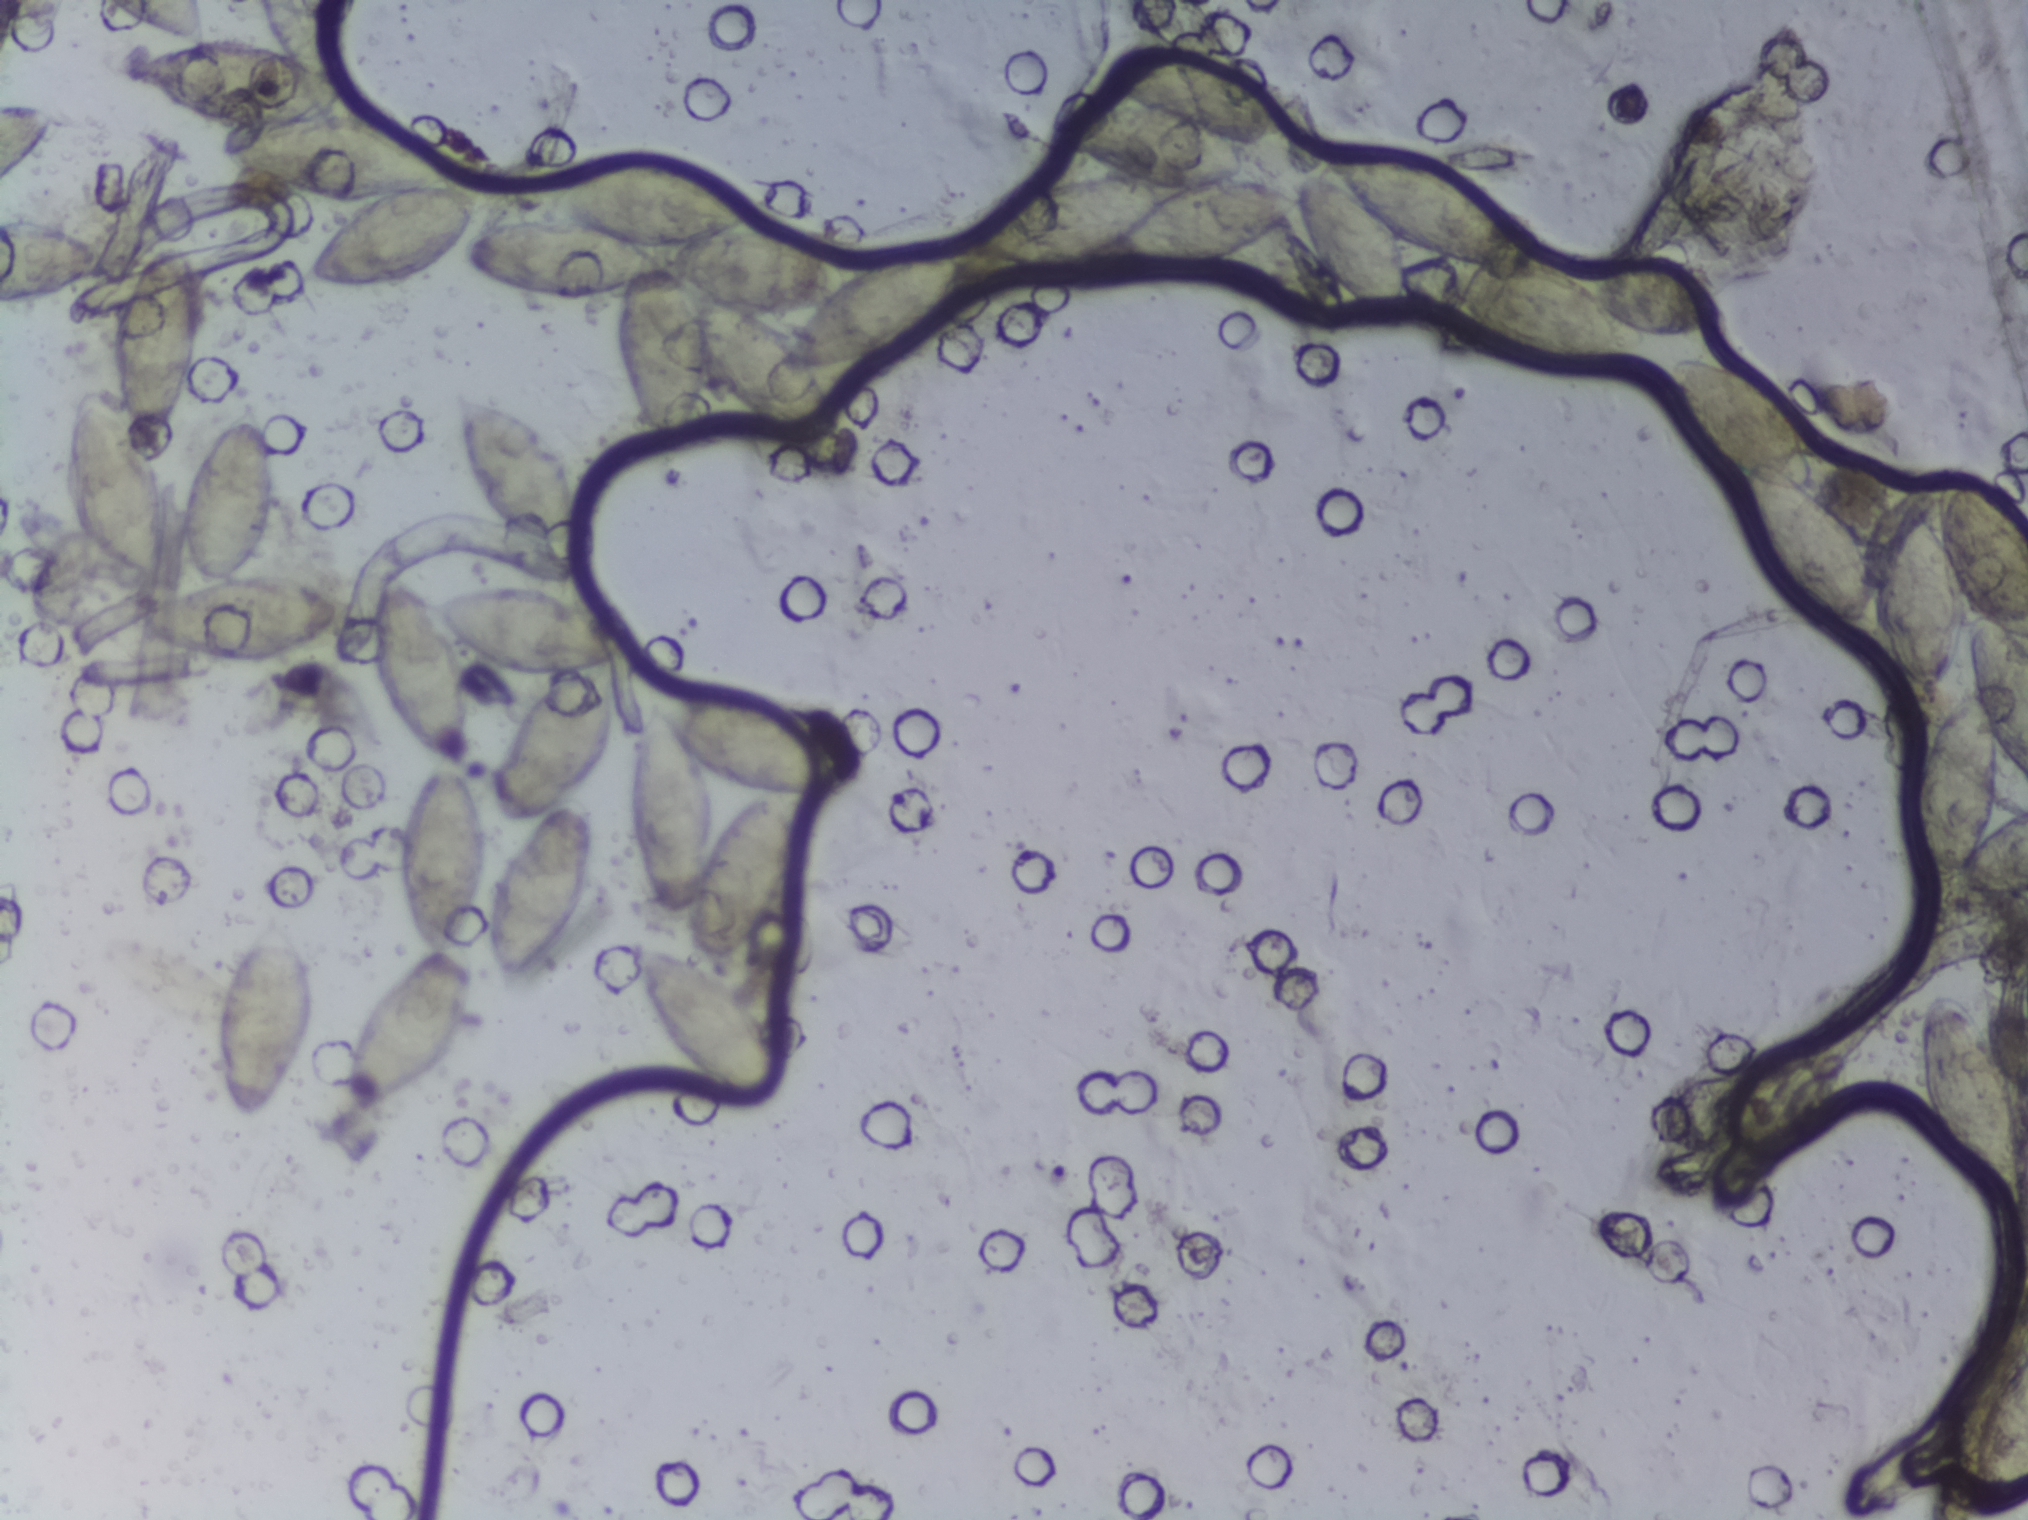
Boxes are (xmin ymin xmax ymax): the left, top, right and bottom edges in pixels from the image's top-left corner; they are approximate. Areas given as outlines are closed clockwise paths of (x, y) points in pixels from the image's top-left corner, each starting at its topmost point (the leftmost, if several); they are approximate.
The expert annotation outlines Schistosoma eggs in ten areas, left to right: box (xmin=0 ymin=99 xmax=59 ymax=185) (reaching the left edge of the frame); box (xmin=0 ymin=206 xmax=111 ymax=309) (reaching the left edge of the frame); outline (167, 236), (189, 238), (205, 274), (195, 387), (162, 451), (175, 510), (171, 585), (190, 580), (178, 544), (178, 490), (229, 411), (247, 396), (255, 398), (277, 440), (277, 465), (273, 529), (252, 565), (313, 580), (345, 604), (345, 625), (329, 641), (292, 657), (220, 665), (146, 634), (136, 618), (148, 602), (98, 570), (70, 529), (66, 427), (80, 386), (110, 389), (112, 306), (138, 254) (a cluster of eggs); box (xmin=209 ymin=906 xmax=316 ymax=1125); outline (454, 383), (473, 383), (541, 416), (580, 469), (592, 564), (578, 581), (558, 586), (614, 623), (623, 640), (623, 731), (581, 796), (590, 803), (598, 839), (582, 908), (530, 976), (505, 986), (485, 952), (485, 896), (519, 832), (490, 797), (485, 748), (500, 740), (538, 681), (497, 675), (458, 652), (475, 719), (475, 764), (467, 776), (482, 788), (490, 822), (486, 878), (467, 935), (476, 962), (474, 1001), (458, 1051), (434, 1079), (347, 1127), (341, 1078), (355, 1012), (429, 945), (406, 911), (398, 884), (403, 812), (429, 770), (389, 723), (372, 672), (370, 608), (381, 564), (415, 575), (434, 596), (463, 582), (543, 576), (475, 511), (461, 459) (a cluster of eggs); box (xmin=631 ymin=686 xmax=848 ymax=1111) (a cluster of eggs); outline (96, 0), (205, 0), (214, 39), (246, 37), (316, 65), (349, 92), (348, 109), (433, 142), (465, 178), (485, 184), (474, 230), (538, 214), (523, 195), (524, 182), (535, 172), (607, 147), (651, 145), (709, 161), (752, 191), (763, 213), (825, 235), (851, 267), (873, 253), (927, 245), (959, 255), (960, 242), (983, 225), (1003, 195), (1041, 193), (1097, 173), (1058, 136), (1054, 116), (1062, 104), (1101, 87), (1102, 61), (1111, 55), (1198, 45), (1256, 75), (1291, 118), (1285, 140), (1249, 151), (1250, 173), (1286, 182), (1303, 170), (1323, 168), (1324, 153), (1344, 139), (1430, 146), (1488, 179), (1534, 228), (1544, 260), (1582, 279), (1589, 266), (1609, 259), (1668, 260), (1709, 286), (1728, 314), (1721, 329), (1705, 336), (1645, 334), (1642, 360), (1553, 365), (1510, 360), (1458, 339), (1418, 299), (1417, 323), (1385, 335), (1343, 307), (1323, 323), (1277, 318), (1240, 294), (1218, 266), (1162, 272), (1109, 261), (1069, 276), (1026, 278), (964, 258), (963, 290), (934, 331), (889, 362), (824, 372), (848, 412), (841, 442), (824, 451), (785, 444), (713, 393), (704, 431), (674, 457), (661, 459), (644, 437), (619, 377), (611, 329), (614, 294), (578, 305), (529, 307), (467, 277), (459, 269), (461, 242), (398, 286), (296, 285), (304, 252), (357, 204), (246, 182), (220, 151), (221, 127), (156, 98), (124, 62), (132, 50), (156, 42) (a cluster of eggs; reaching the top edge of the frame); outline (1710, 354), (1742, 367), (1794, 414), (1815, 460), (1815, 489), (1844, 516), (1869, 554), (1884, 510), (1911, 501), (1932, 518), (1934, 478), (1952, 471), (1965, 470), (1987, 483), (2027, 528), (2027, 778), (2001, 747), (1995, 823), (2027, 800), (2027, 884), (2007, 914), (1981, 929), (1933, 933), (1942, 890), (1919, 881), (1901, 847), (1905, 793), (1920, 743), (1973, 683), (1967, 641), (1951, 687), (1927, 702), (1893, 675), (1875, 635), (1843, 633), (1764, 563), (1741, 522), (1742, 474), (1696, 439), (1672, 410), (1671, 360) (a cluster of eggs; reaching the right edge of the frame); box (xmin=1915 ymin=972 xmax=2027 ymax=1210) (reaching the right edge of the frame); box (xmin=1971 ymin=1353 xmax=2027 ymax=1515) (reaching the right edge of the frame). A single outlined area may contain several eggs.
Photograph from an automated digital microscope: urine filter membrane, 4× objective. The image covers about 1.5 × 1.1 mm of the membrane.